Microscope photograph (4× objective) of a membrane that a urine sample was filtered through.
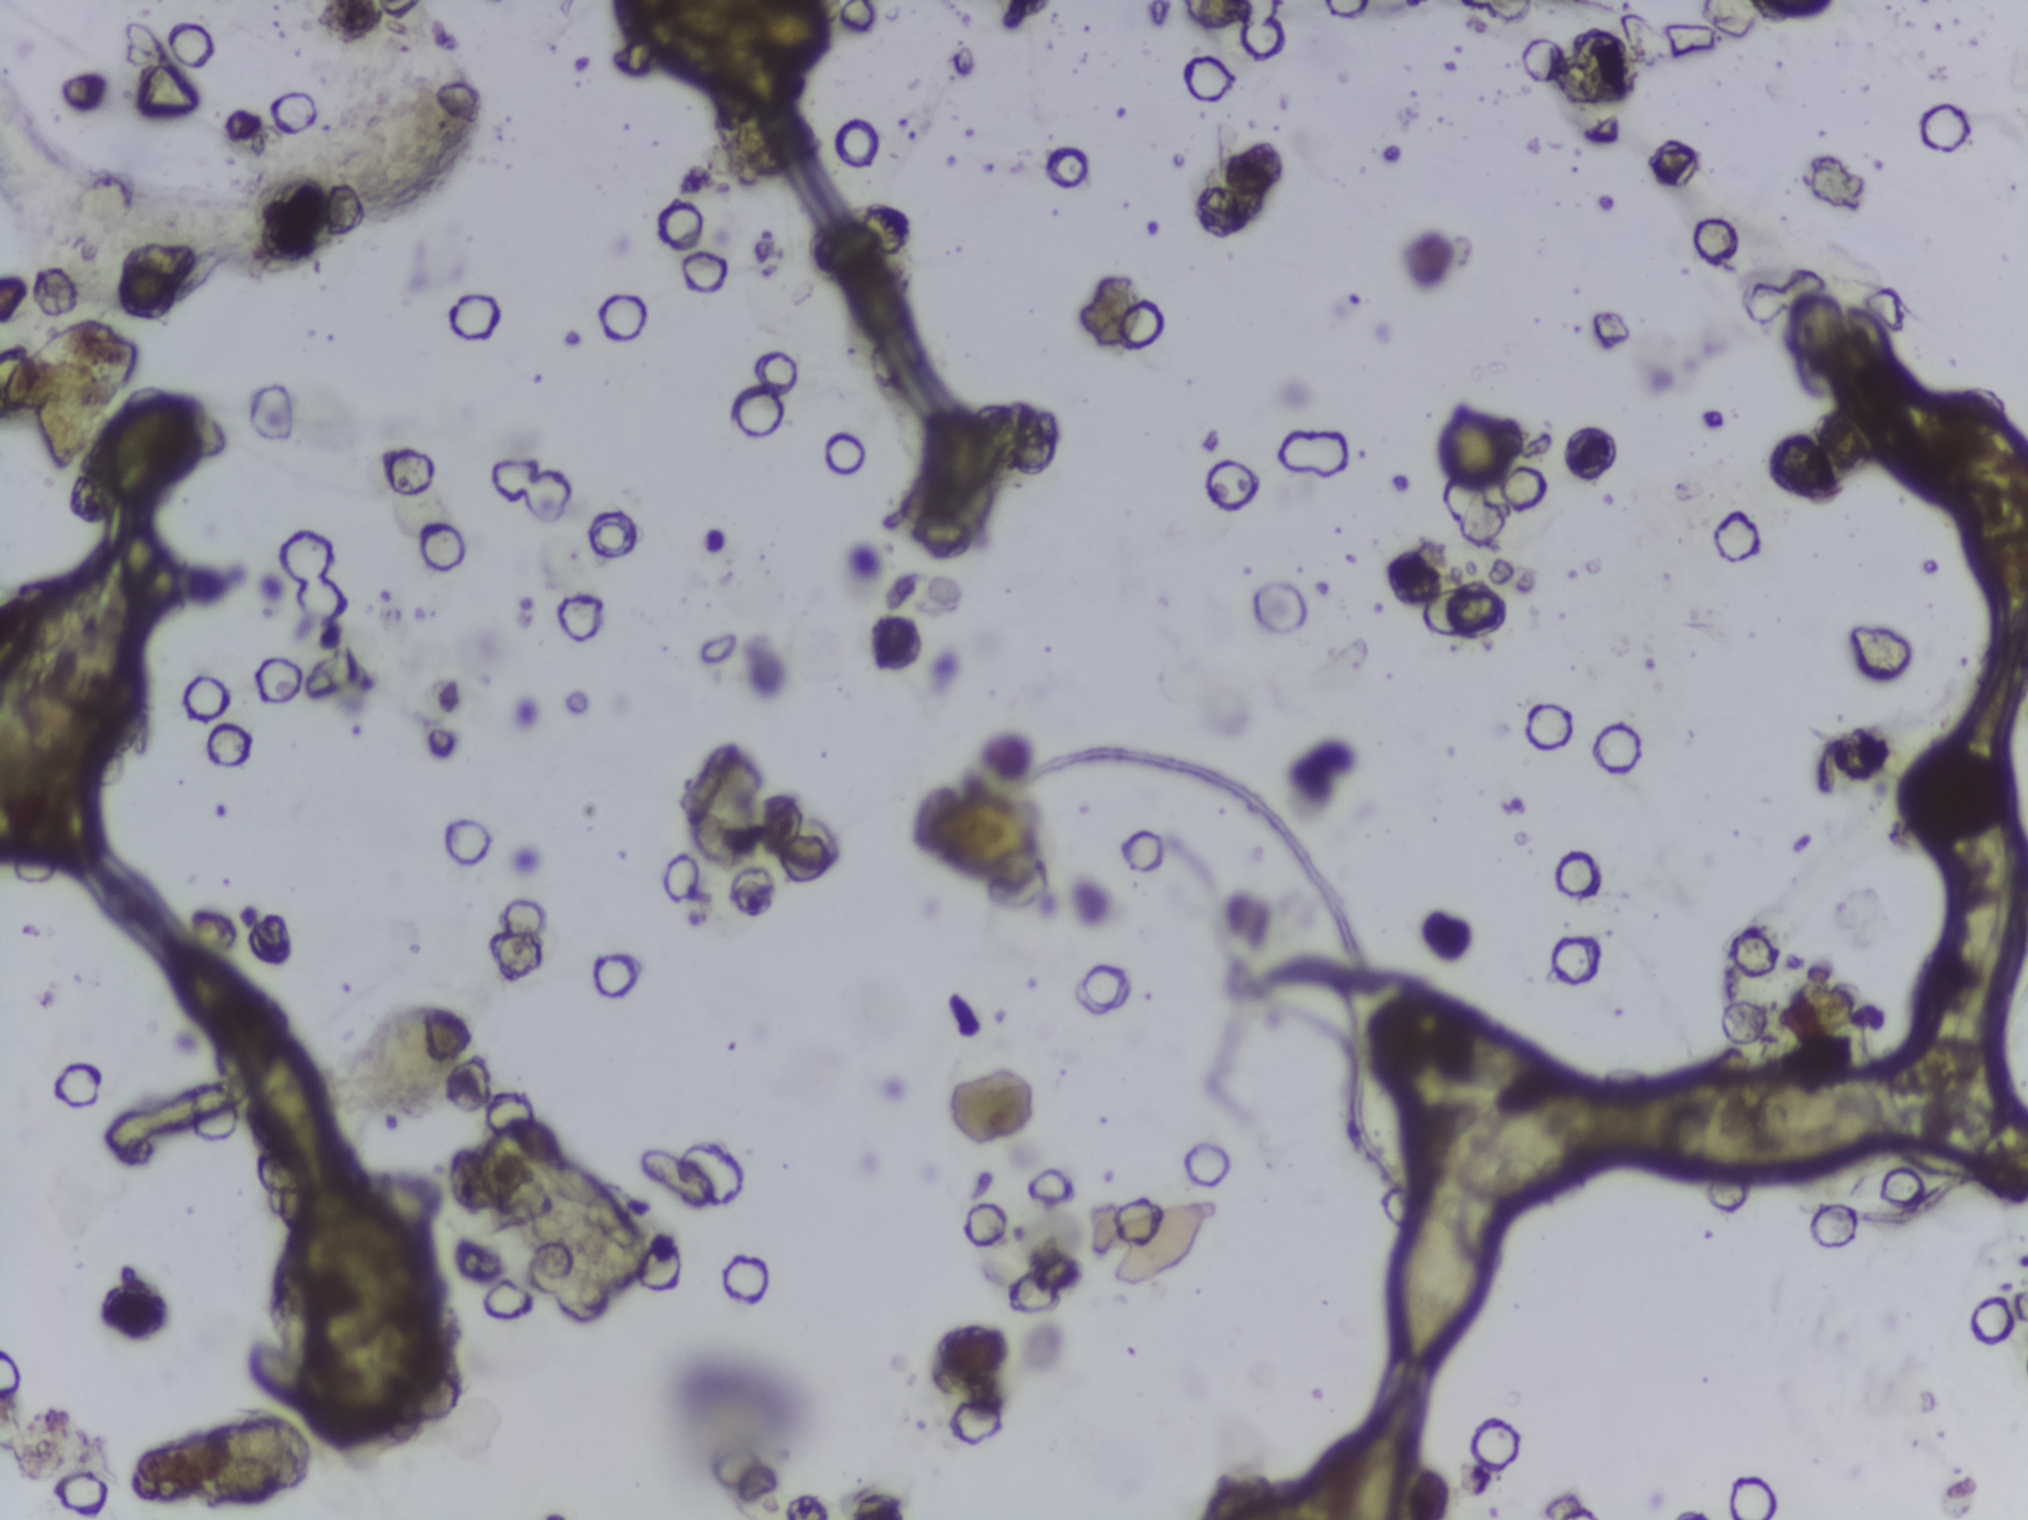
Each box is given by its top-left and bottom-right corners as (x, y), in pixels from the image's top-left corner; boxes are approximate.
No Schistosoma egg is outlined in this image's expert annotation.